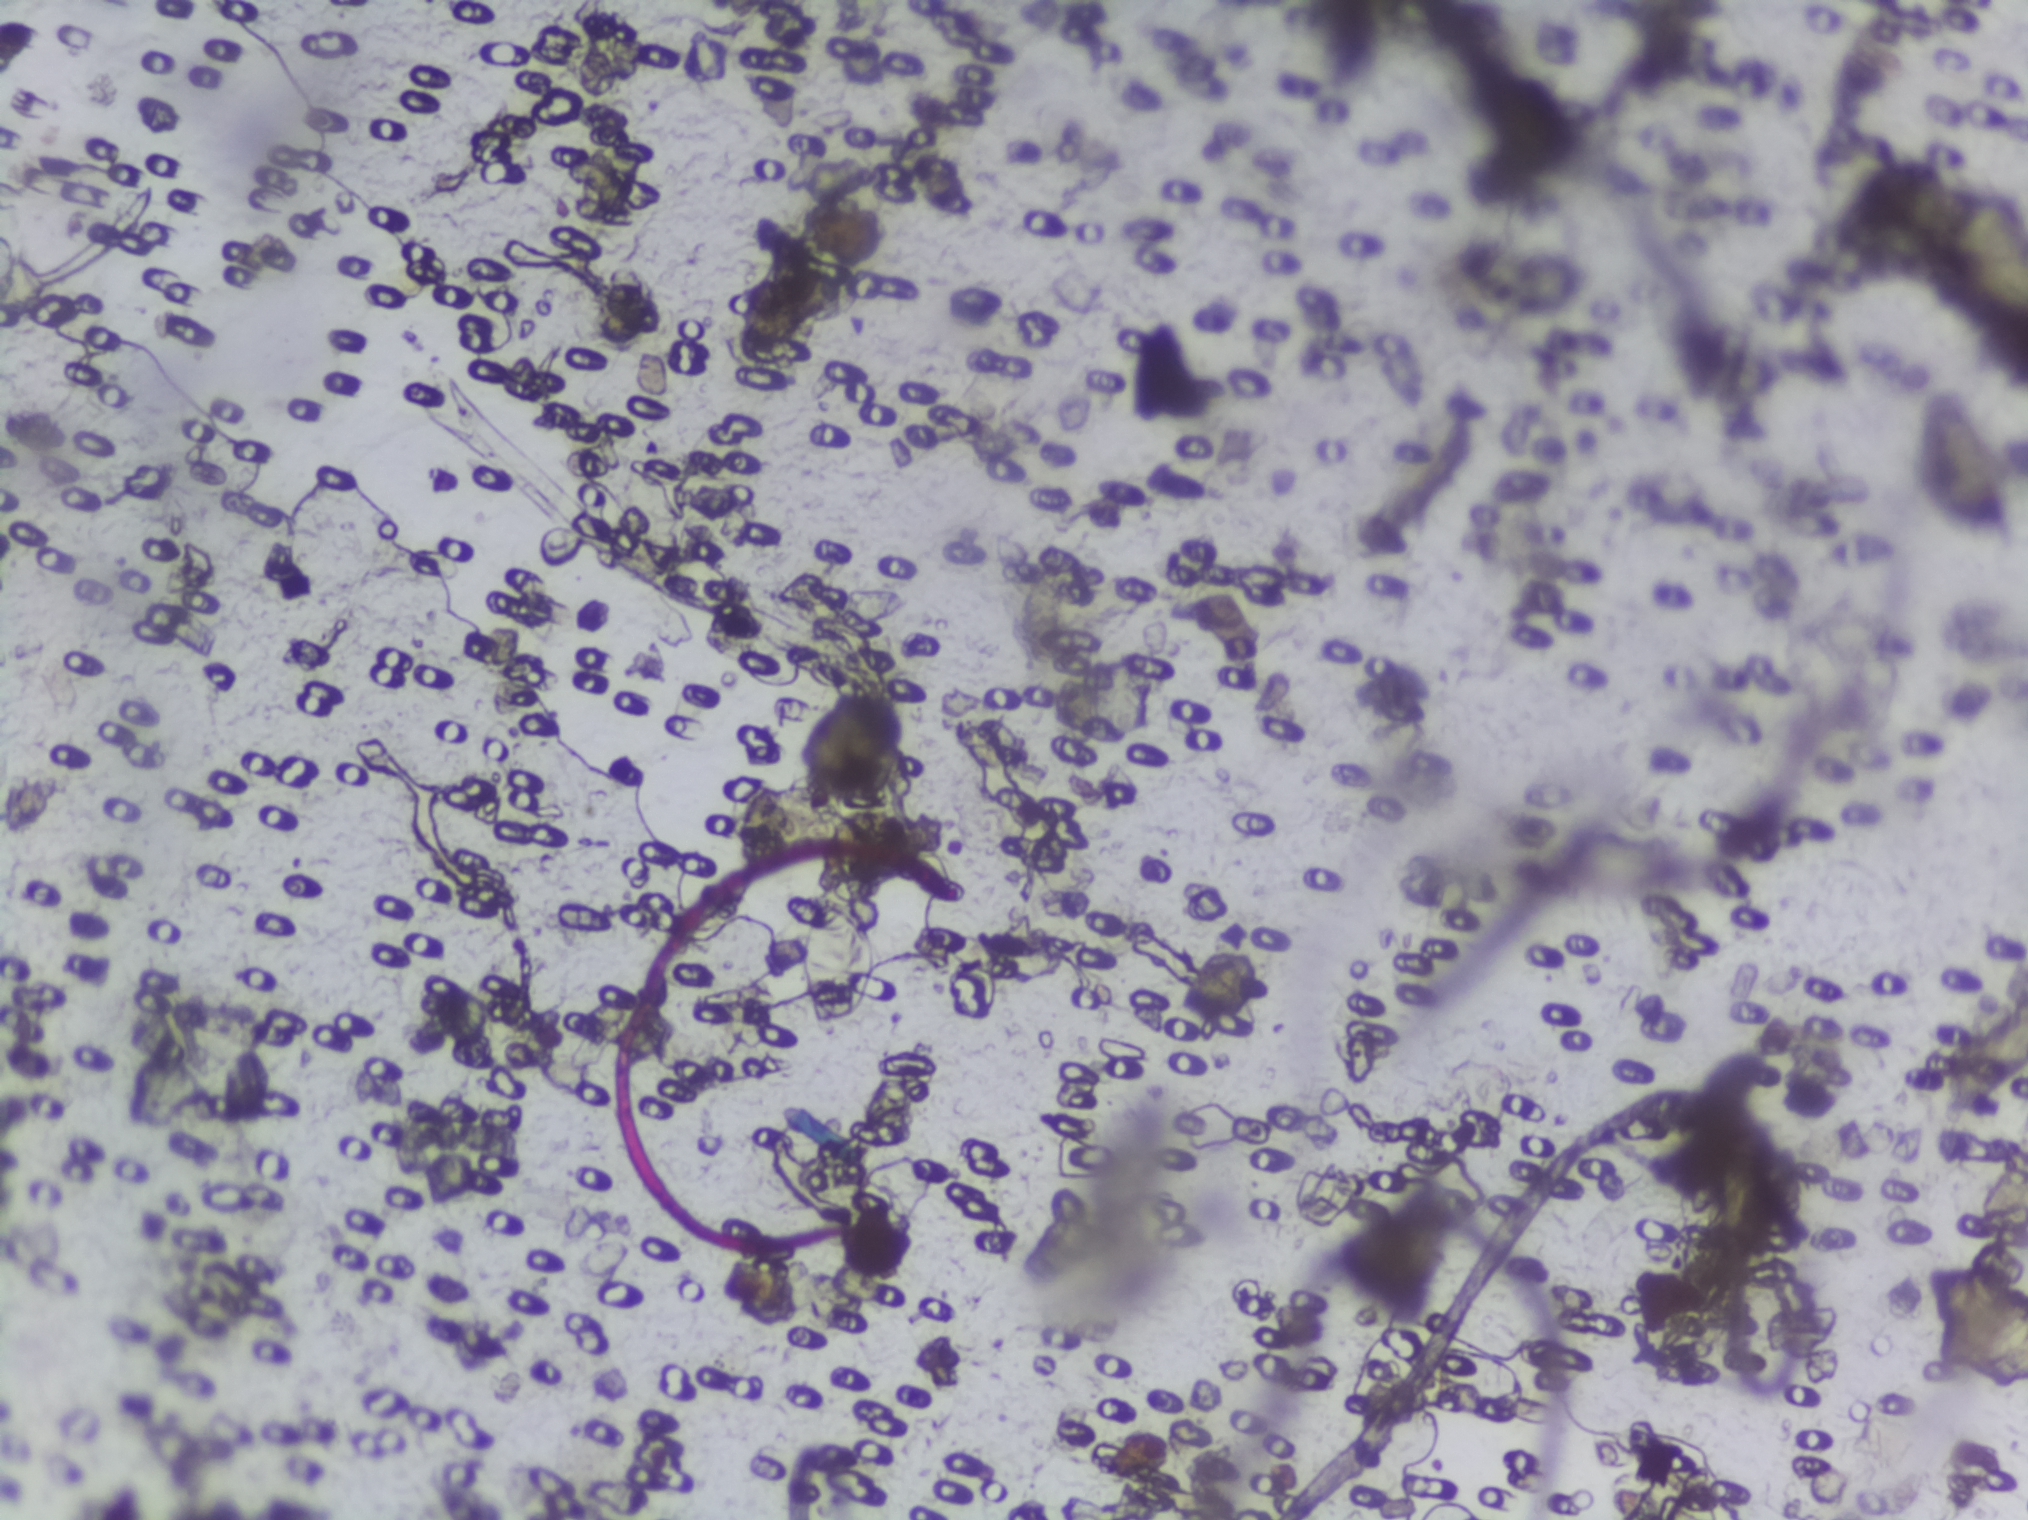
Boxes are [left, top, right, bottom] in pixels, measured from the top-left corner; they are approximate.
Schistosoma eggs, outlined areas: [800, 902, 875, 1021]; [1914, 379, 2015, 534]; [1926, 1266, 2027, 1394] (reaching the right edge of the frame). Eggs that touch can end up inside the same outlined area.
One field of view of a urine filter membrane, 4× objective, 2028 × 1520 pixels.